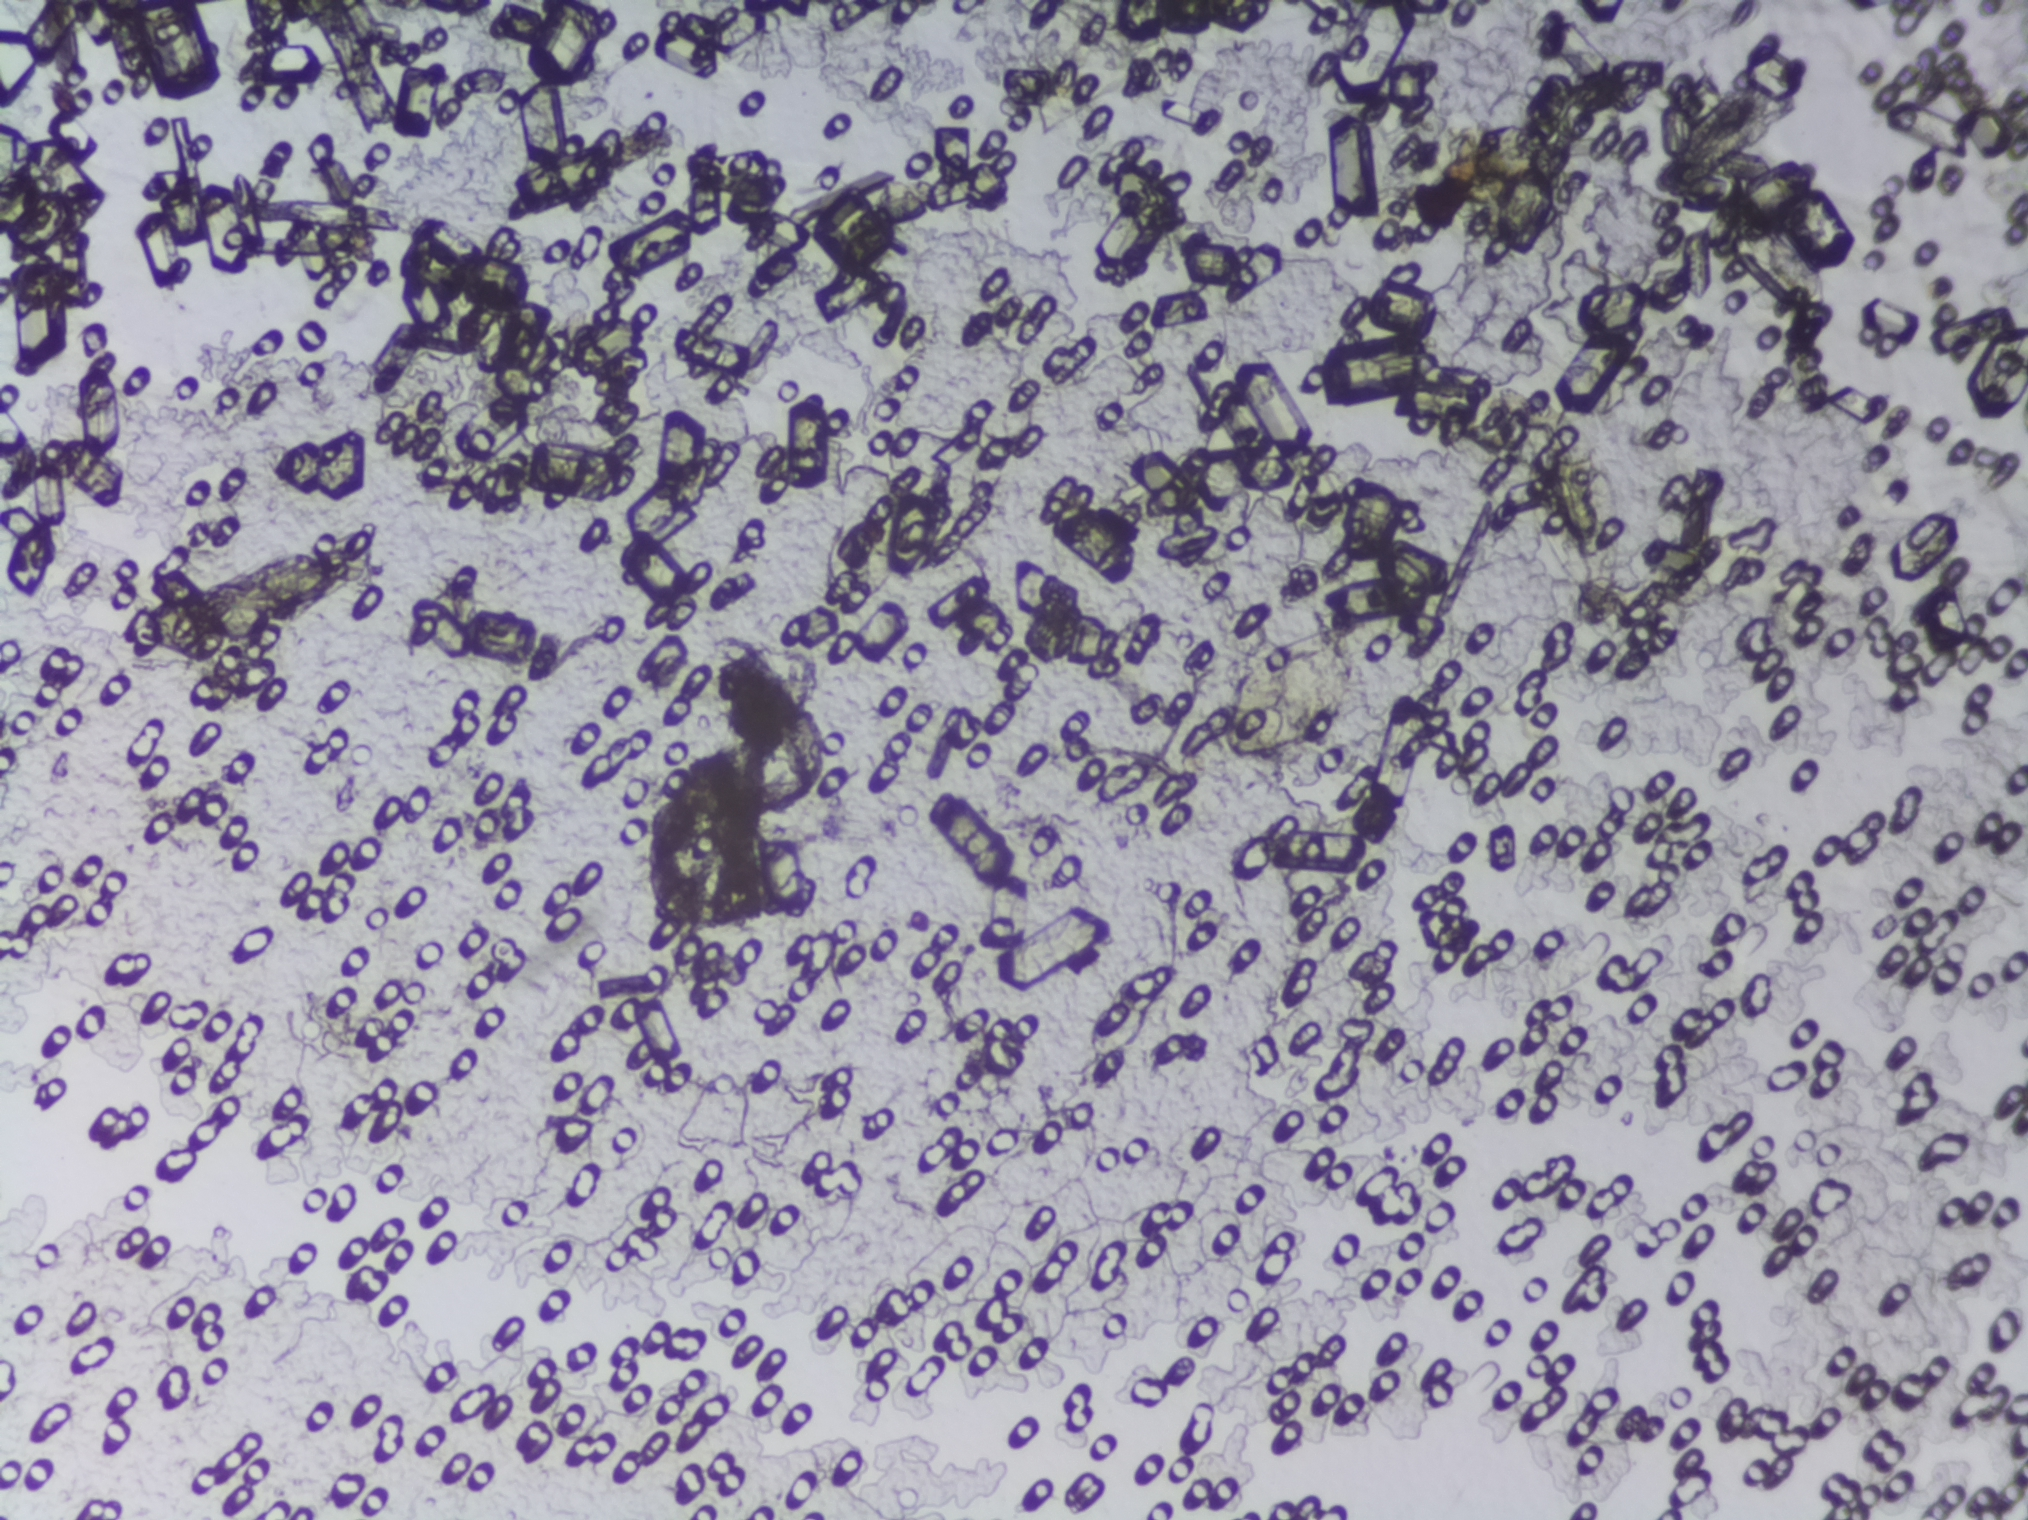
One field of view of a urine filter membrane, 4× objective, 2028 × 1520 pixels.
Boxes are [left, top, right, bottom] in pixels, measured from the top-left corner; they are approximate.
Areas outlined as Schistosoma eggs: [202, 546, 371, 621]; [1222, 625, 1361, 758]. Marked pixels, not the boxes around them: about 0.7% of the image. A single outlined area may contain several eggs.